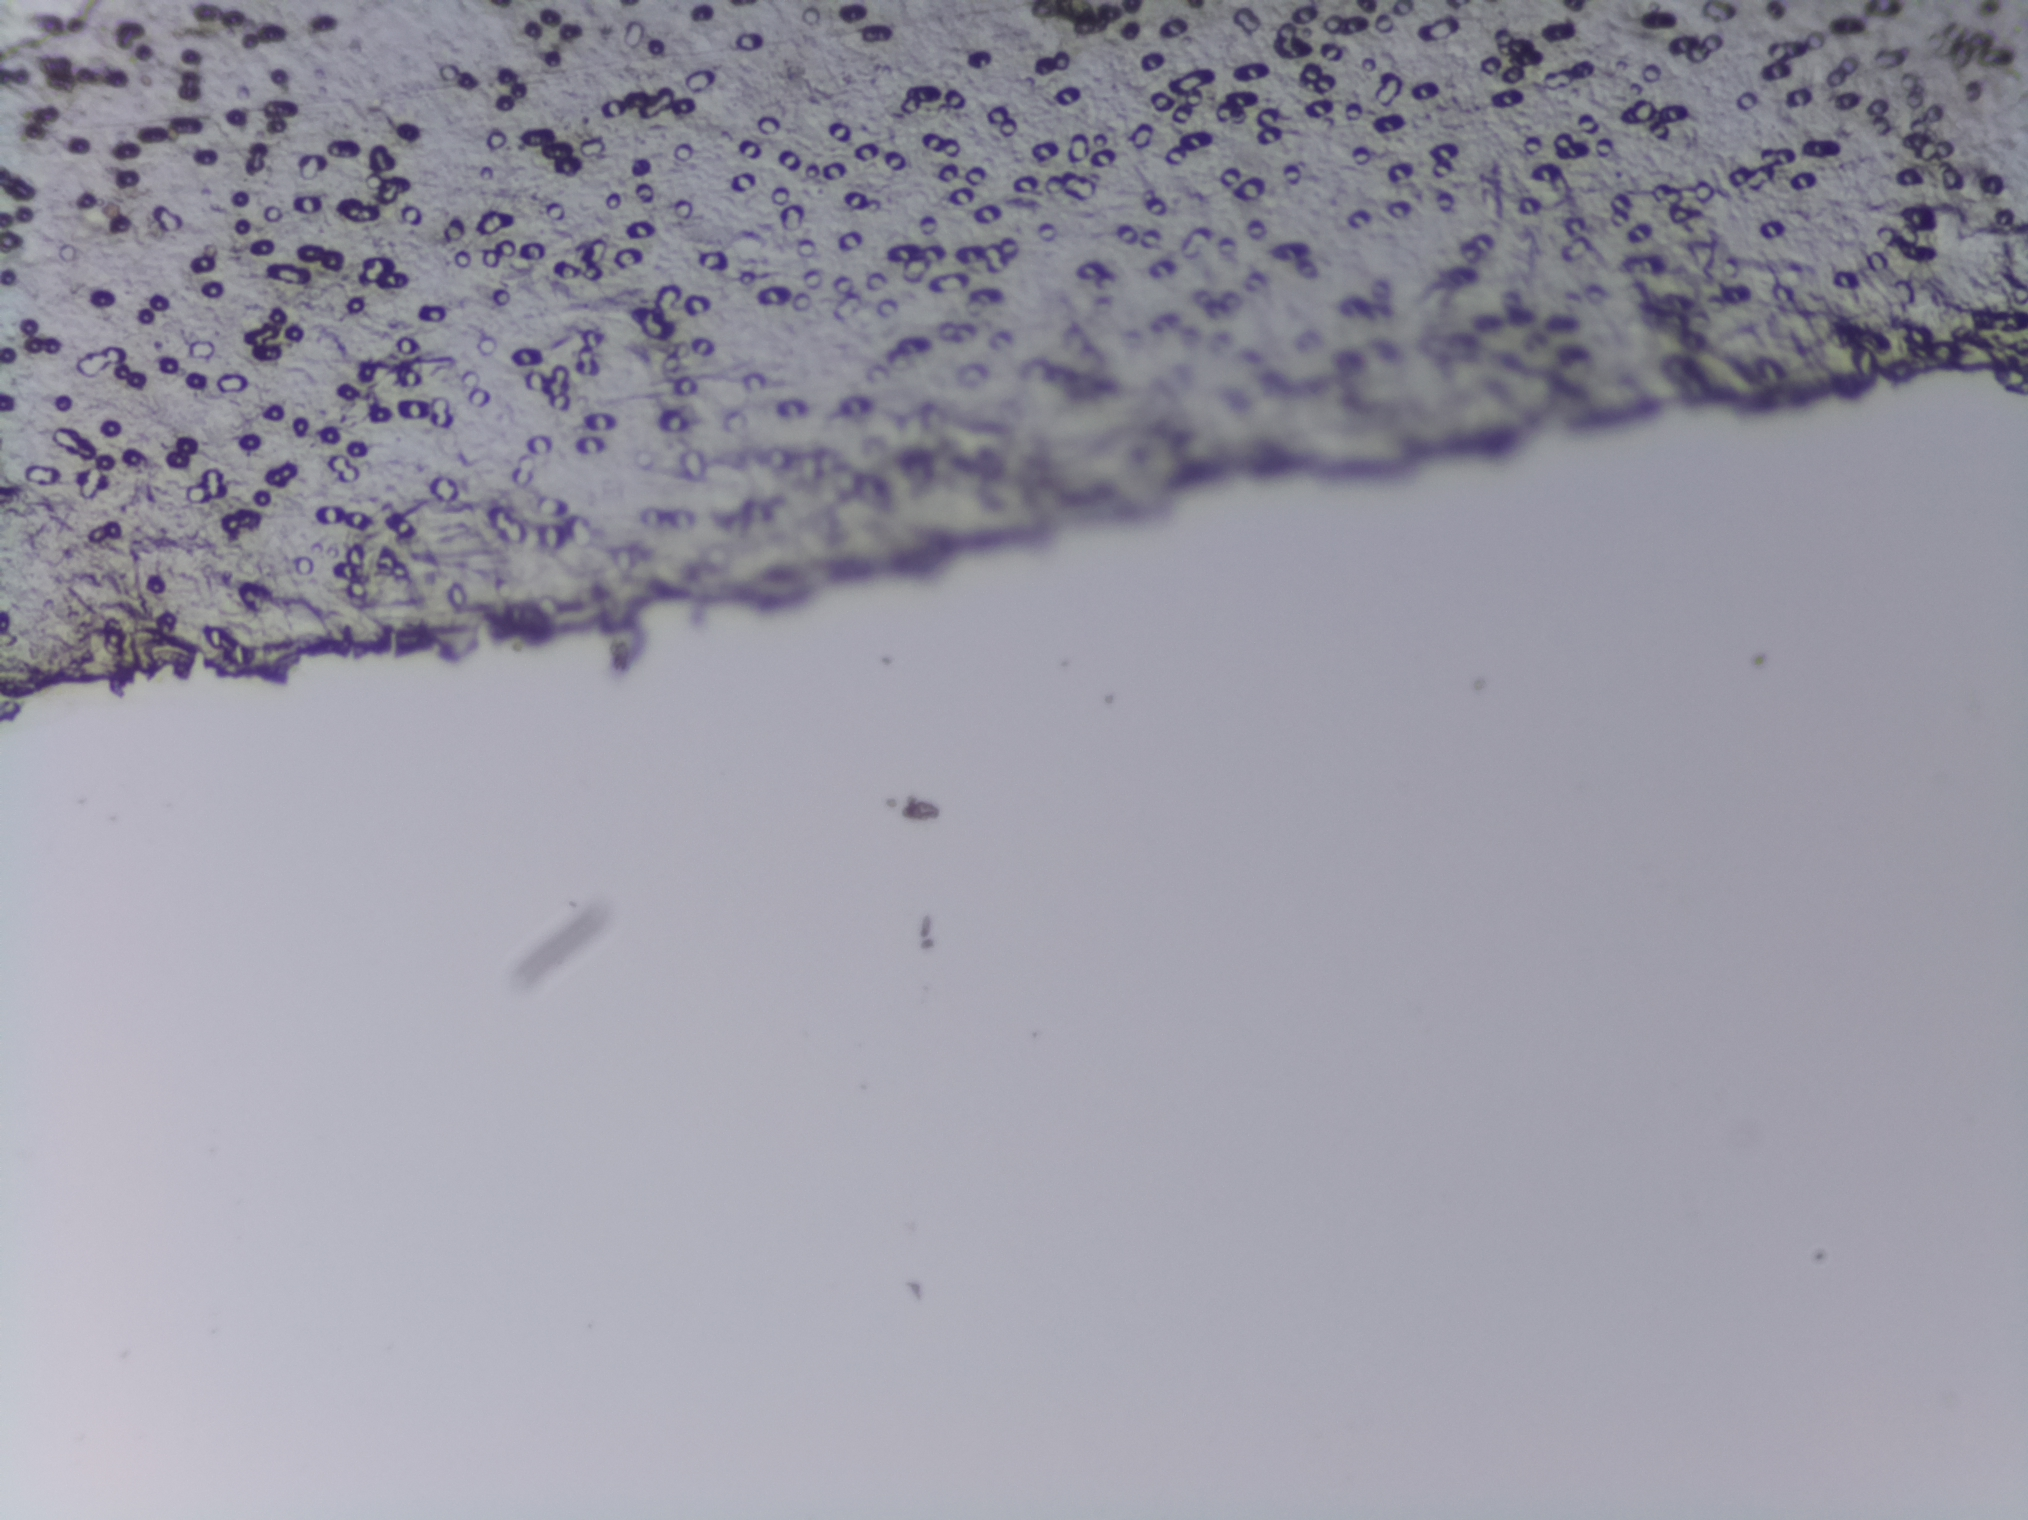
Urine filter membrane photographed through a 4× microscope objective.
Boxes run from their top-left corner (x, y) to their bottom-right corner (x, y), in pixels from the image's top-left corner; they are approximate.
The expert annotation outlines no Schistosoma egg in this image.